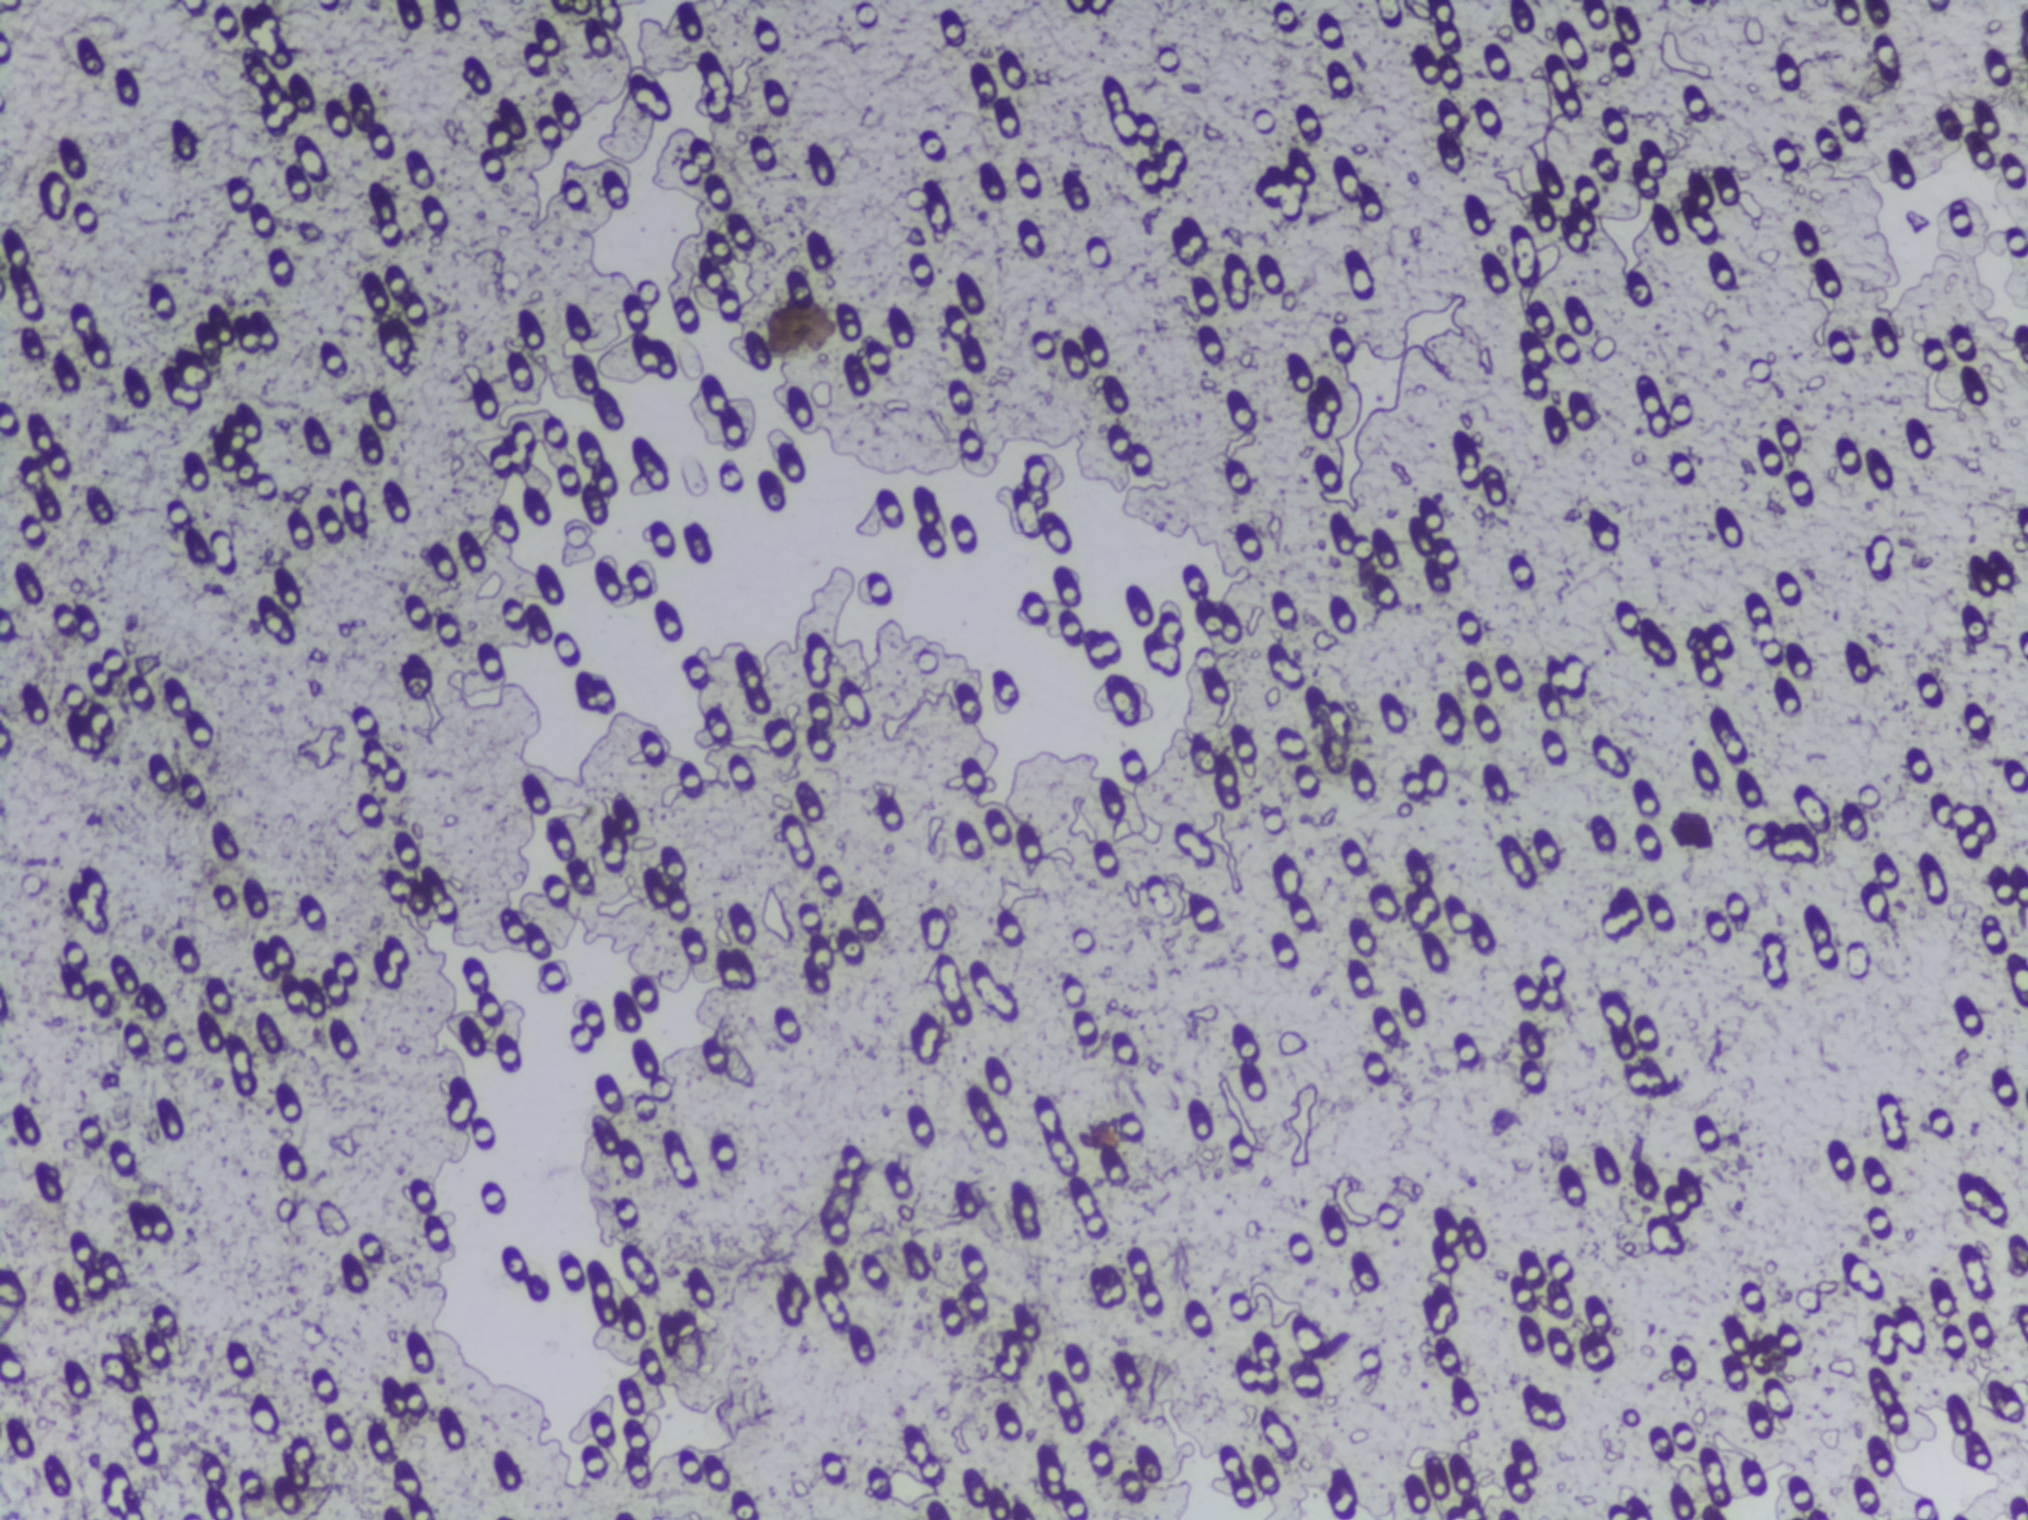
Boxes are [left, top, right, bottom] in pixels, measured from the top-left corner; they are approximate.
The expert annotation marks no Schistosoma egg in this field of view.
One field of view of a urine filter membrane, 4× objective, 2028 × 1520 pixels.